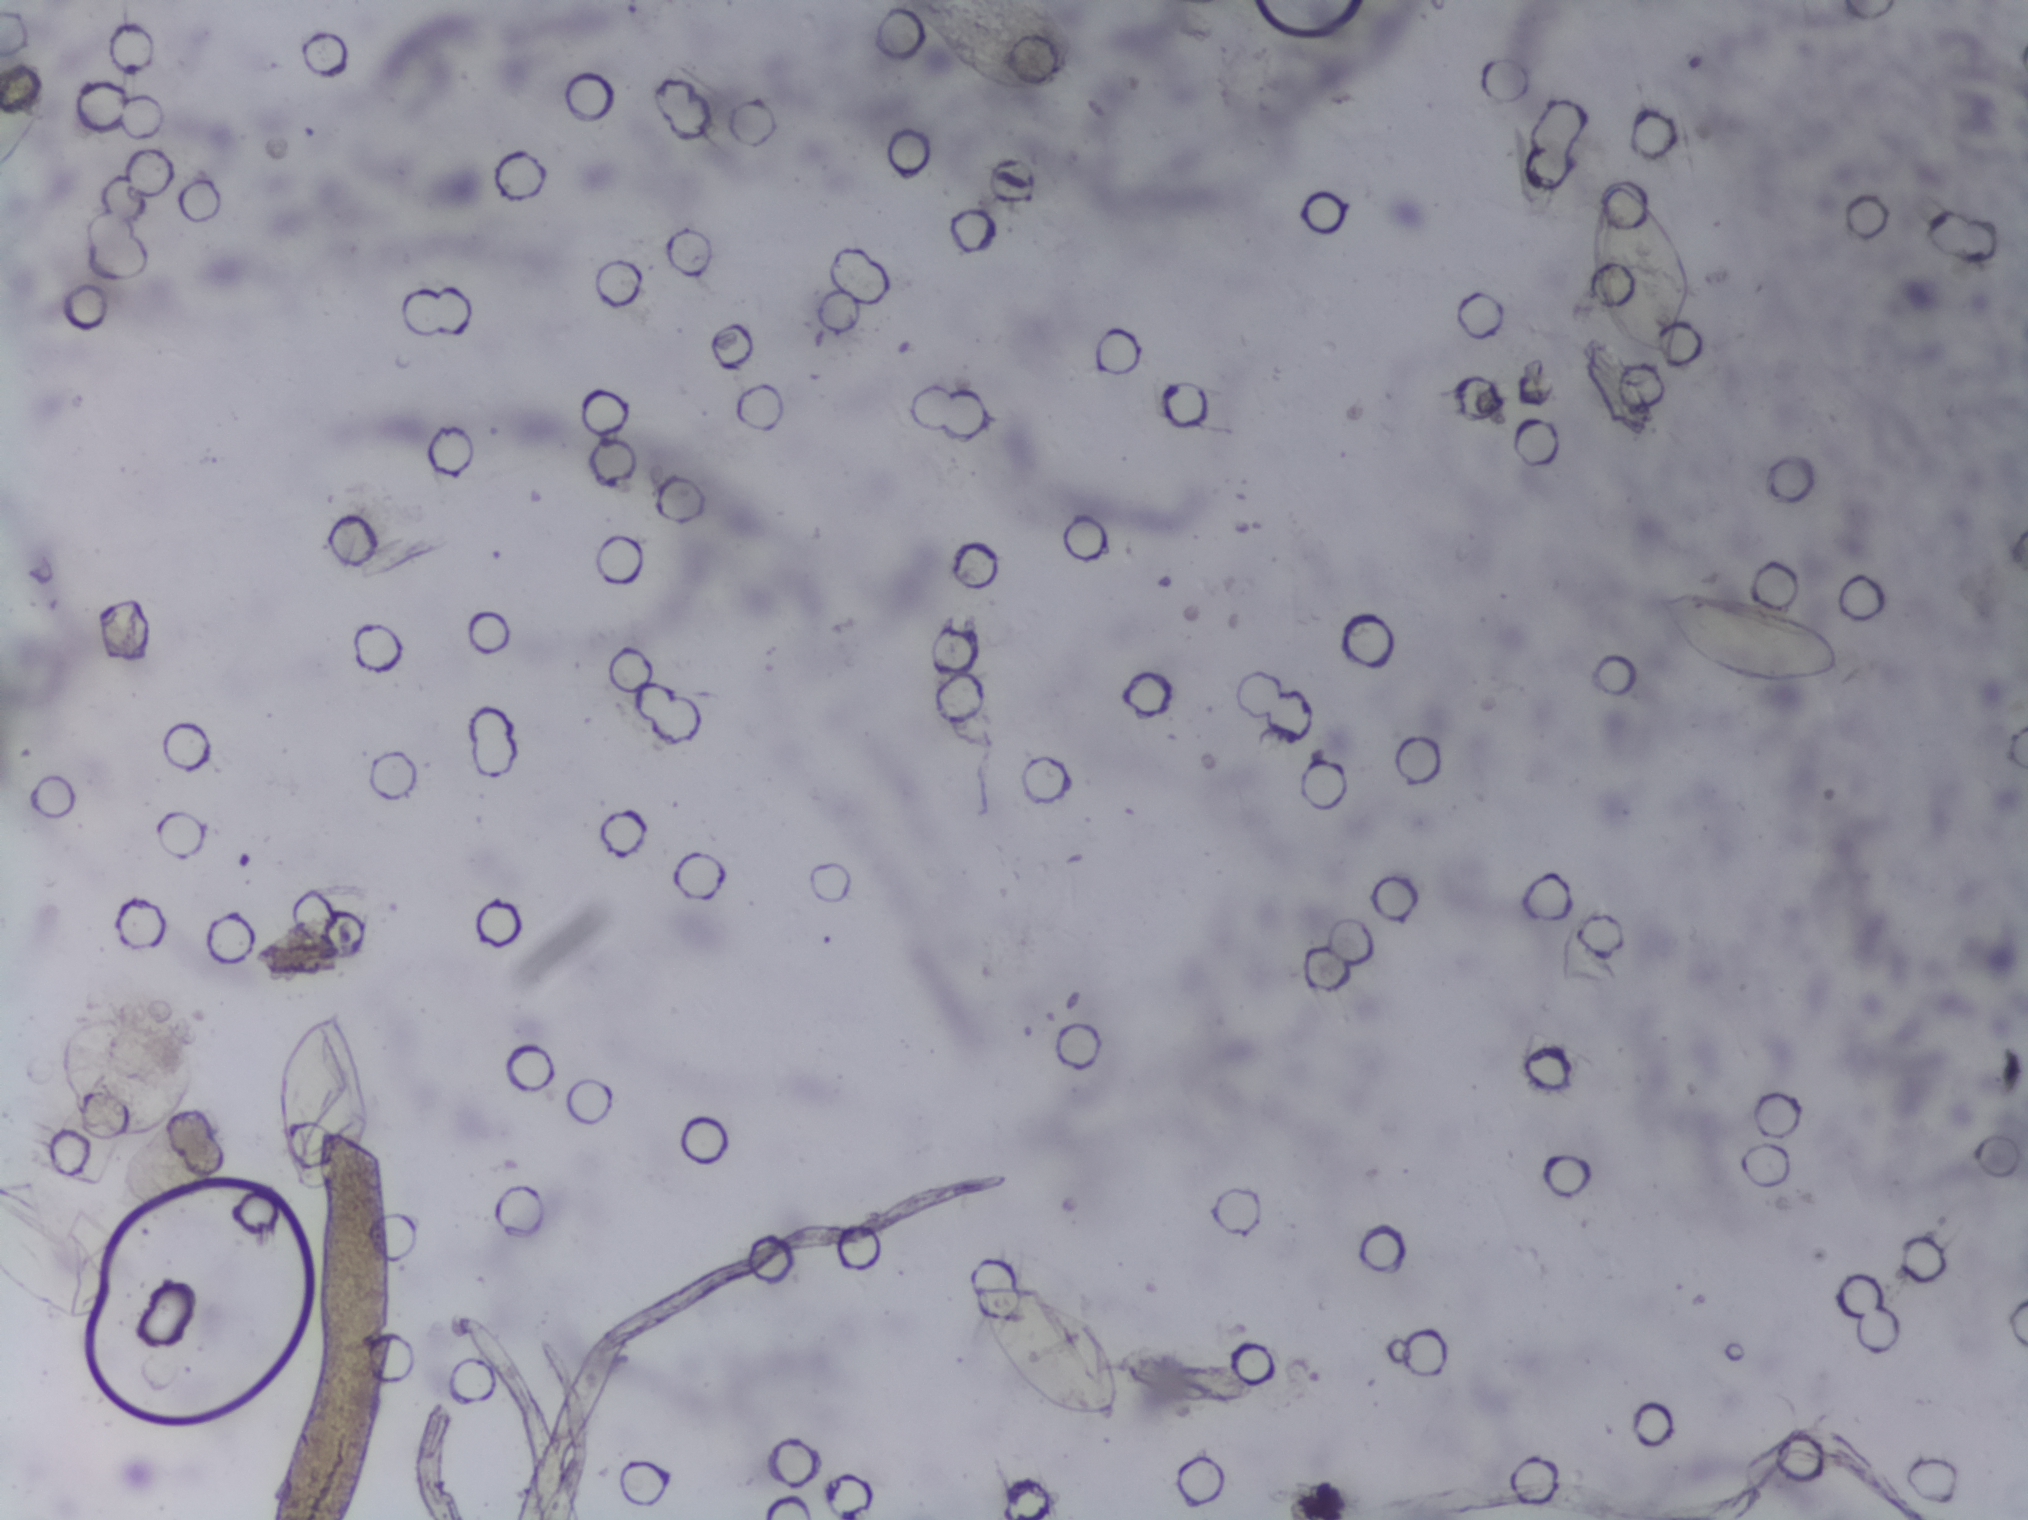
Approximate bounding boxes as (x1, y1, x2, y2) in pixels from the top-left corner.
Schistosoma eggs are outlined in the expert annotation at (278, 1007, 370, 1194); (977, 1285, 1120, 1420); (1587, 180, 1696, 370); (1646, 585, 1841, 688). Eggs that touch can end up inside the same outlined area.
Photograph from an automated digital microscope: urine filter membrane, 4× objective.